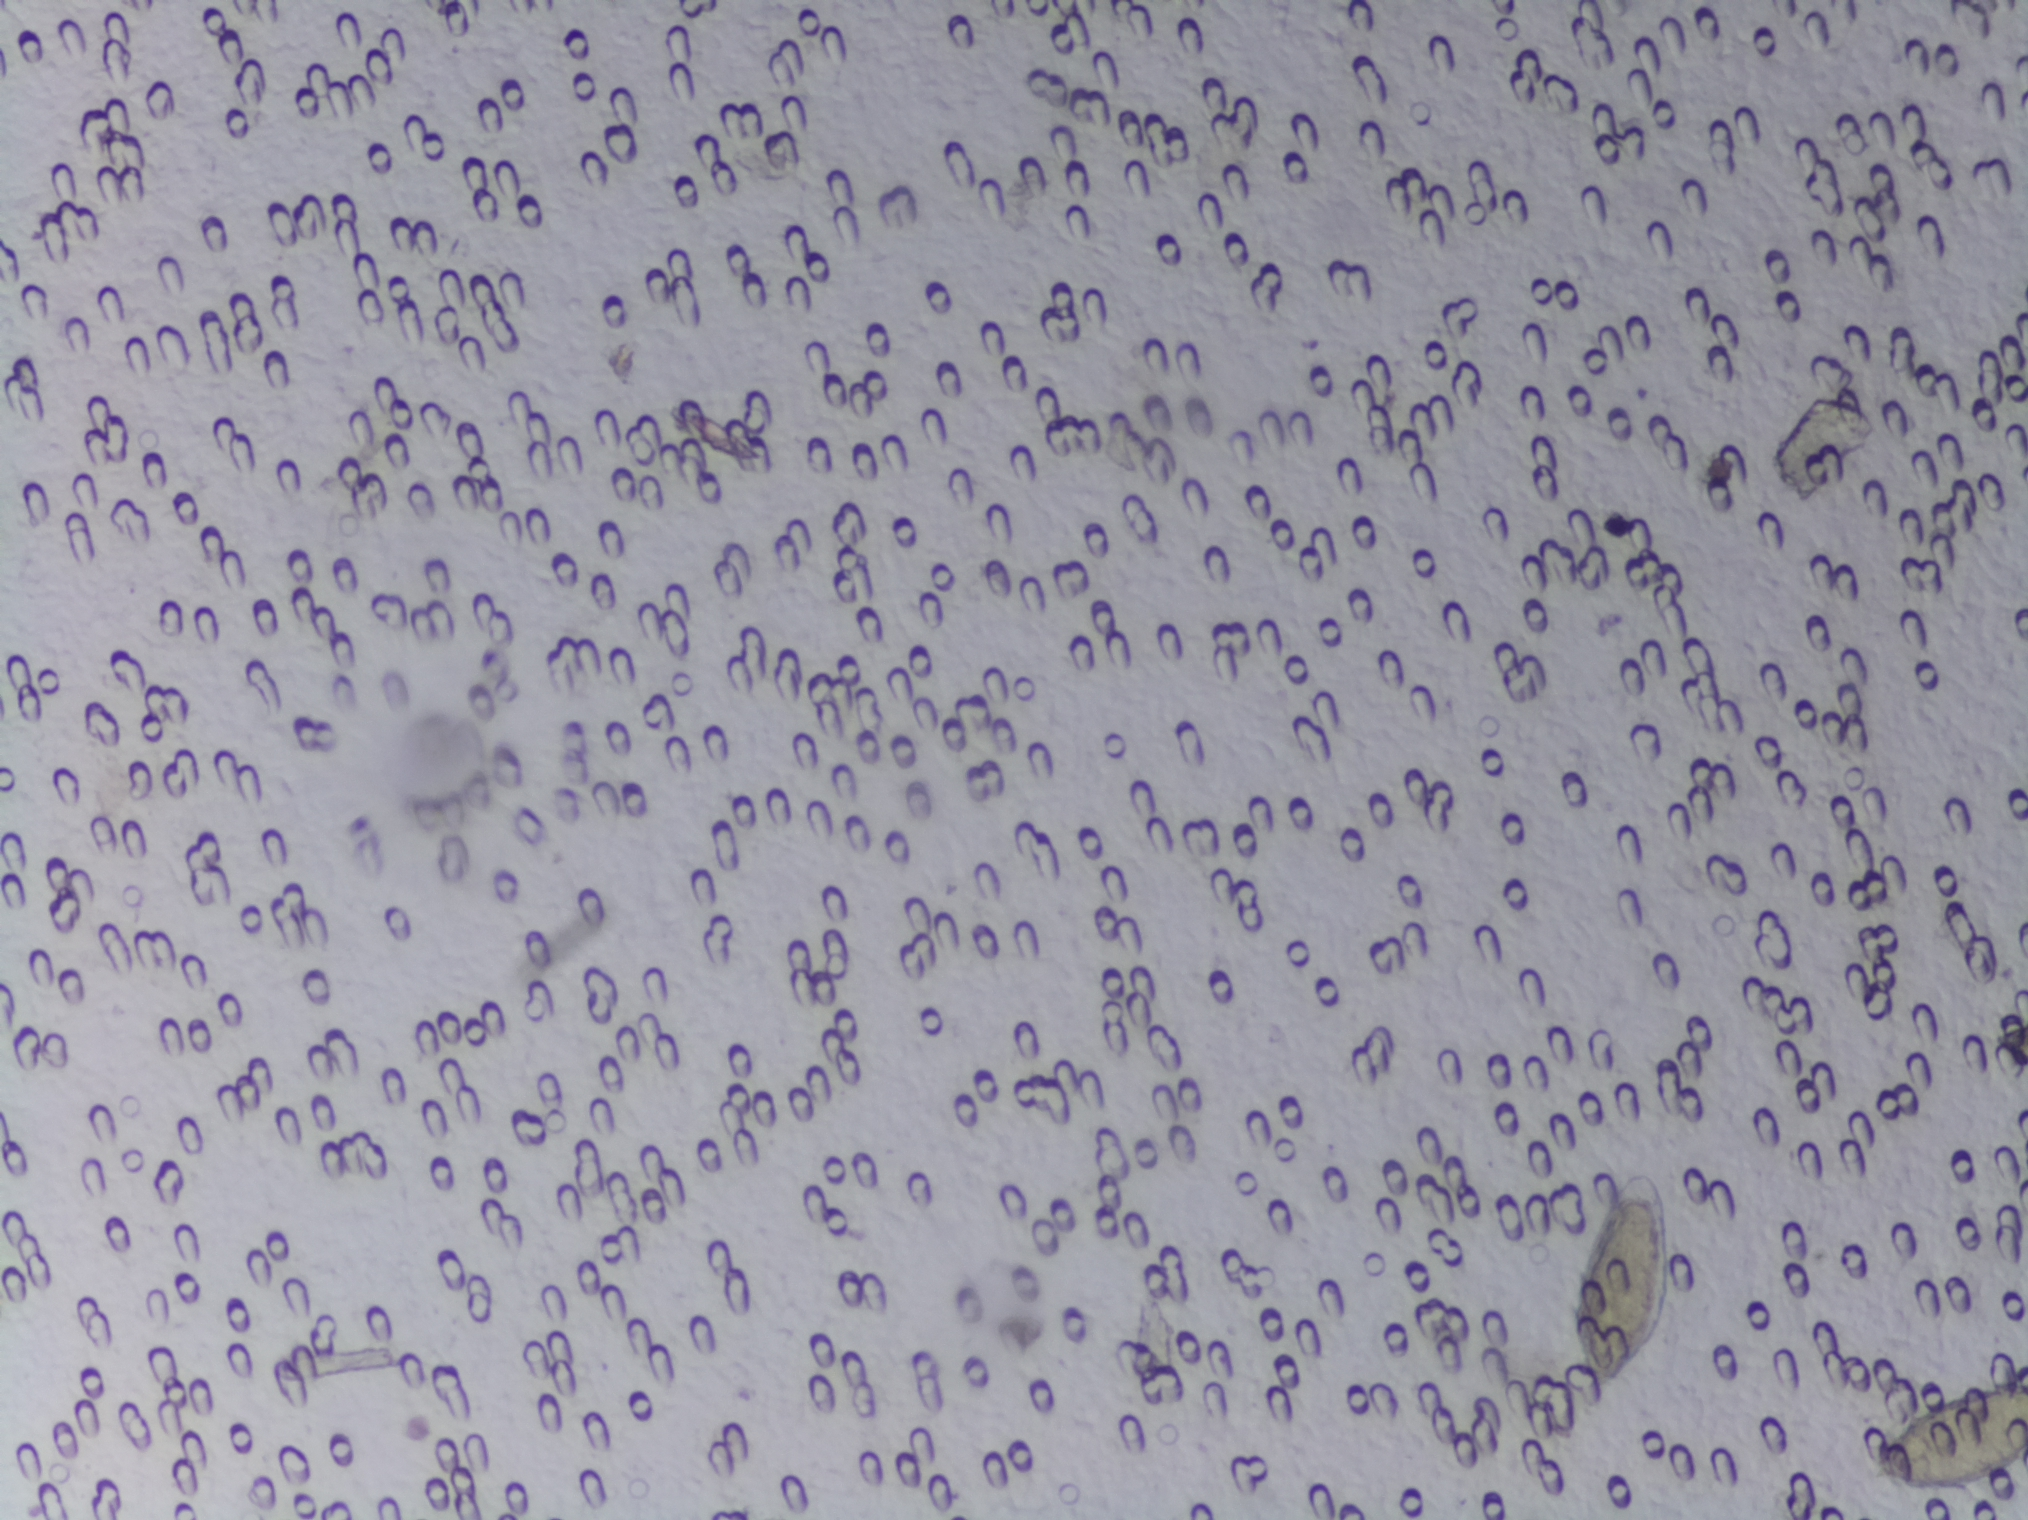
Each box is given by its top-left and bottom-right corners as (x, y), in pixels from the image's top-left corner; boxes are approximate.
Two areas of this image are outlined as Schistosoma eggs, from left to right: top-left (1562, 1152), bottom-right (1685, 1402) and top-left (1871, 1358), bottom-right (2027, 1496) (reaching the right edge of the frame). Marked pixels, not the boxes around them: about 1.1% of the image. Eggs that touch can end up inside the same outlined area. A marked egg may occasionally be S. mansoni rather than S. haematobium.
Photograph from an automated digital microscope: urine filter membrane, 4× objective.